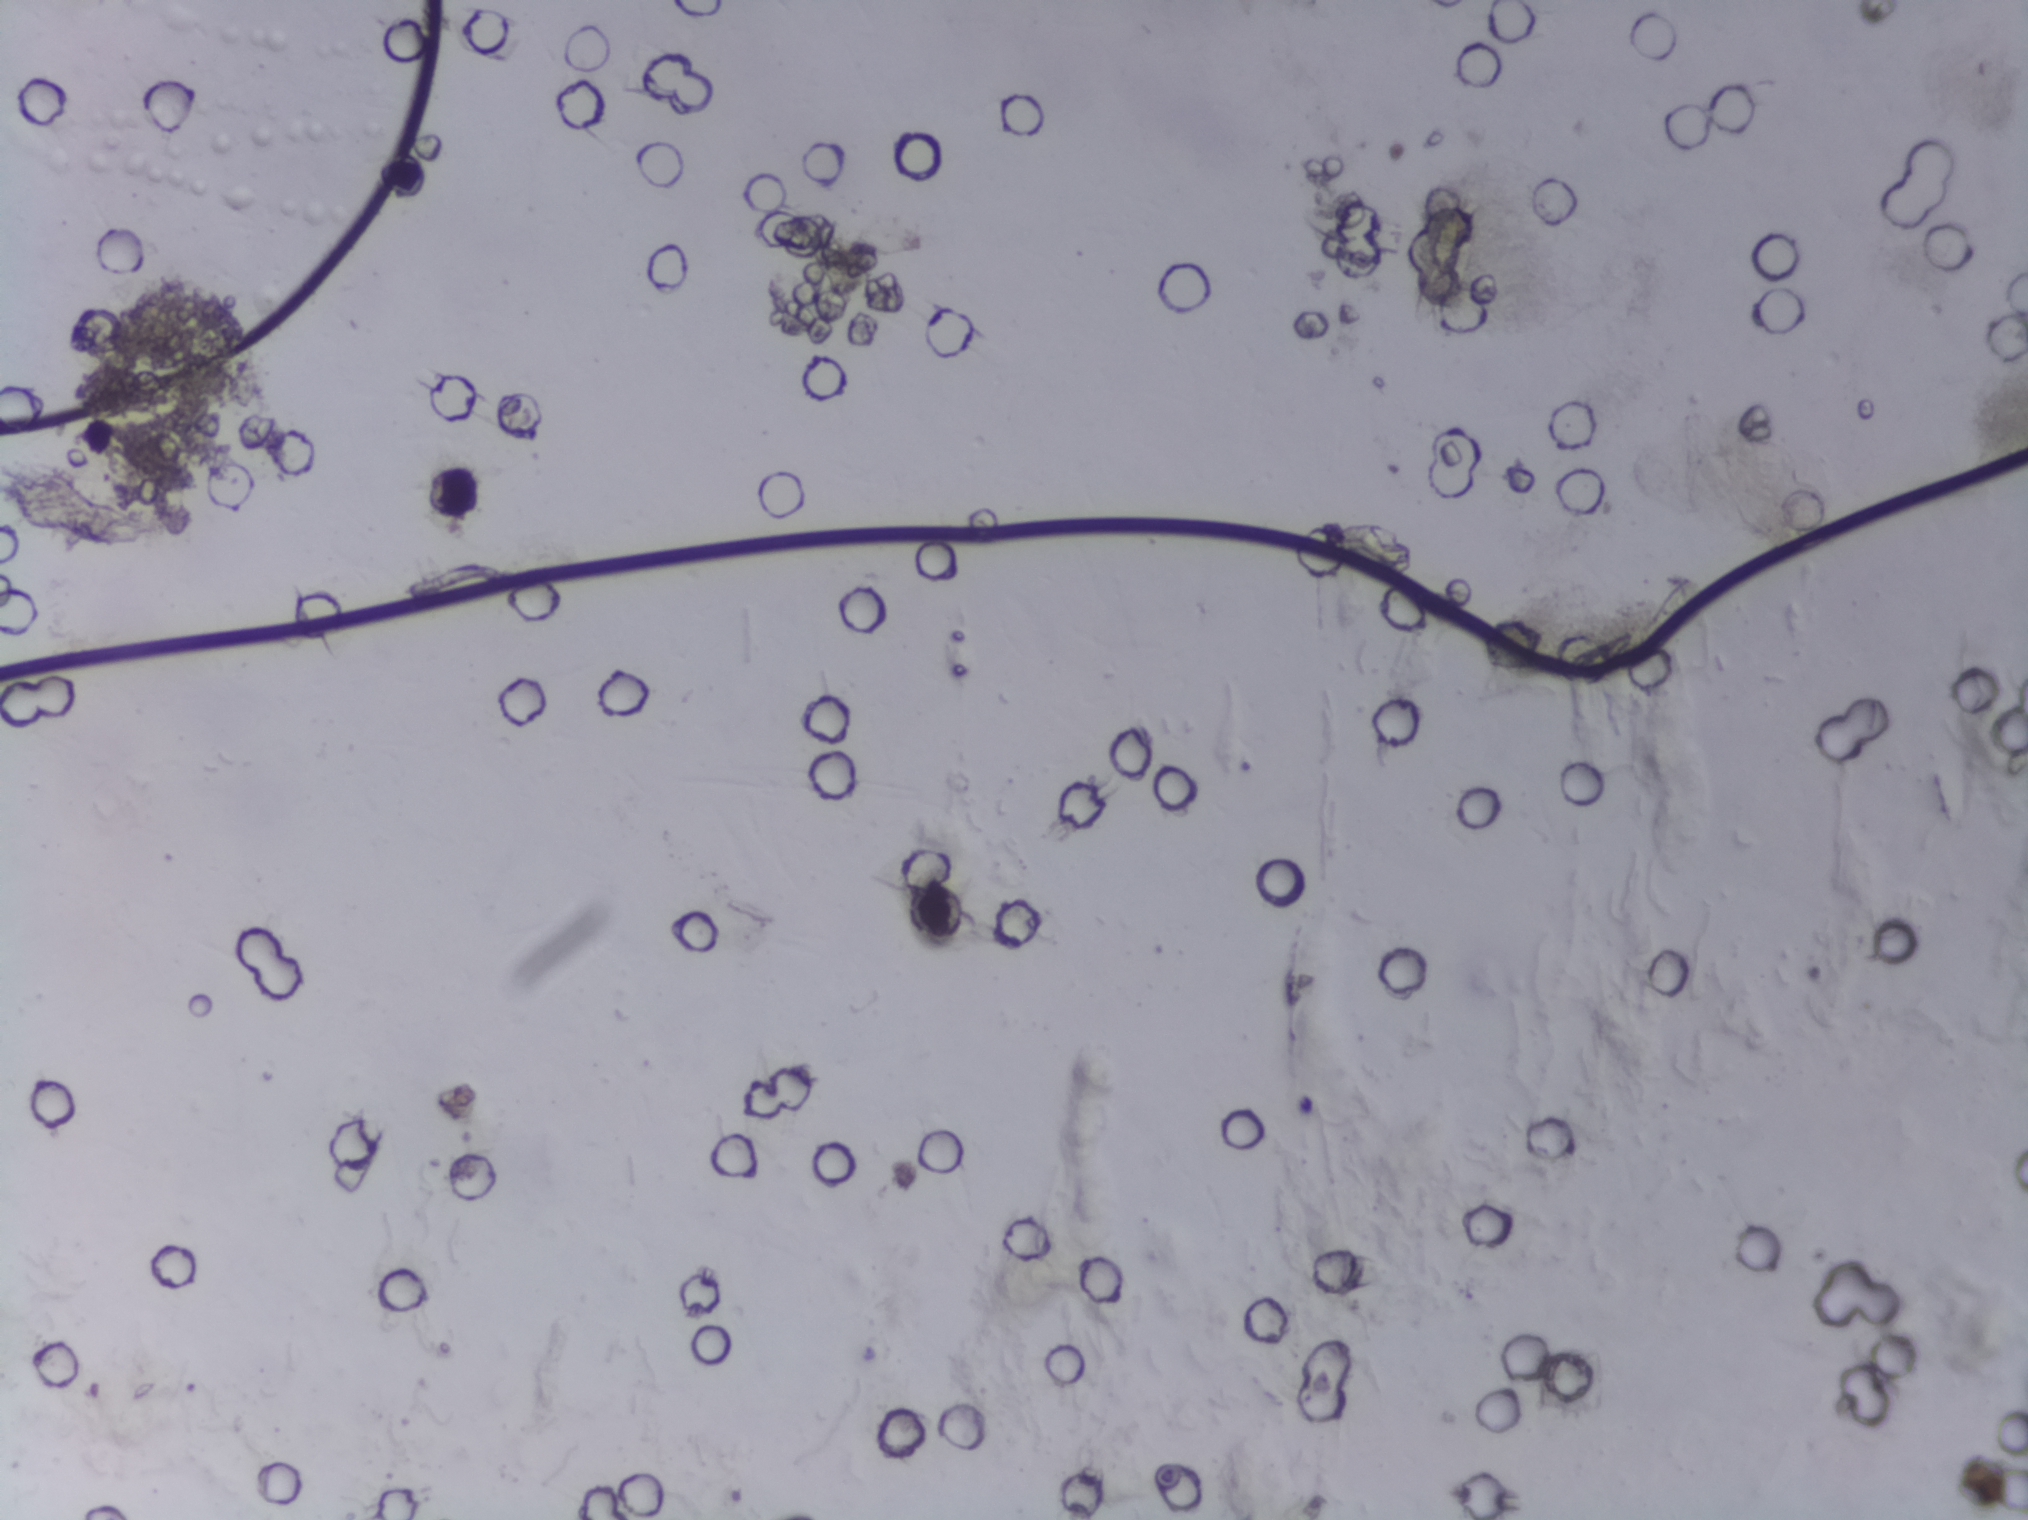
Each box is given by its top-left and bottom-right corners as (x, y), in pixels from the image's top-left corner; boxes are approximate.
Schistosoma eggs: none outlined.
Photograph from an automated digital microscope: urine filter membrane, 4× objective.